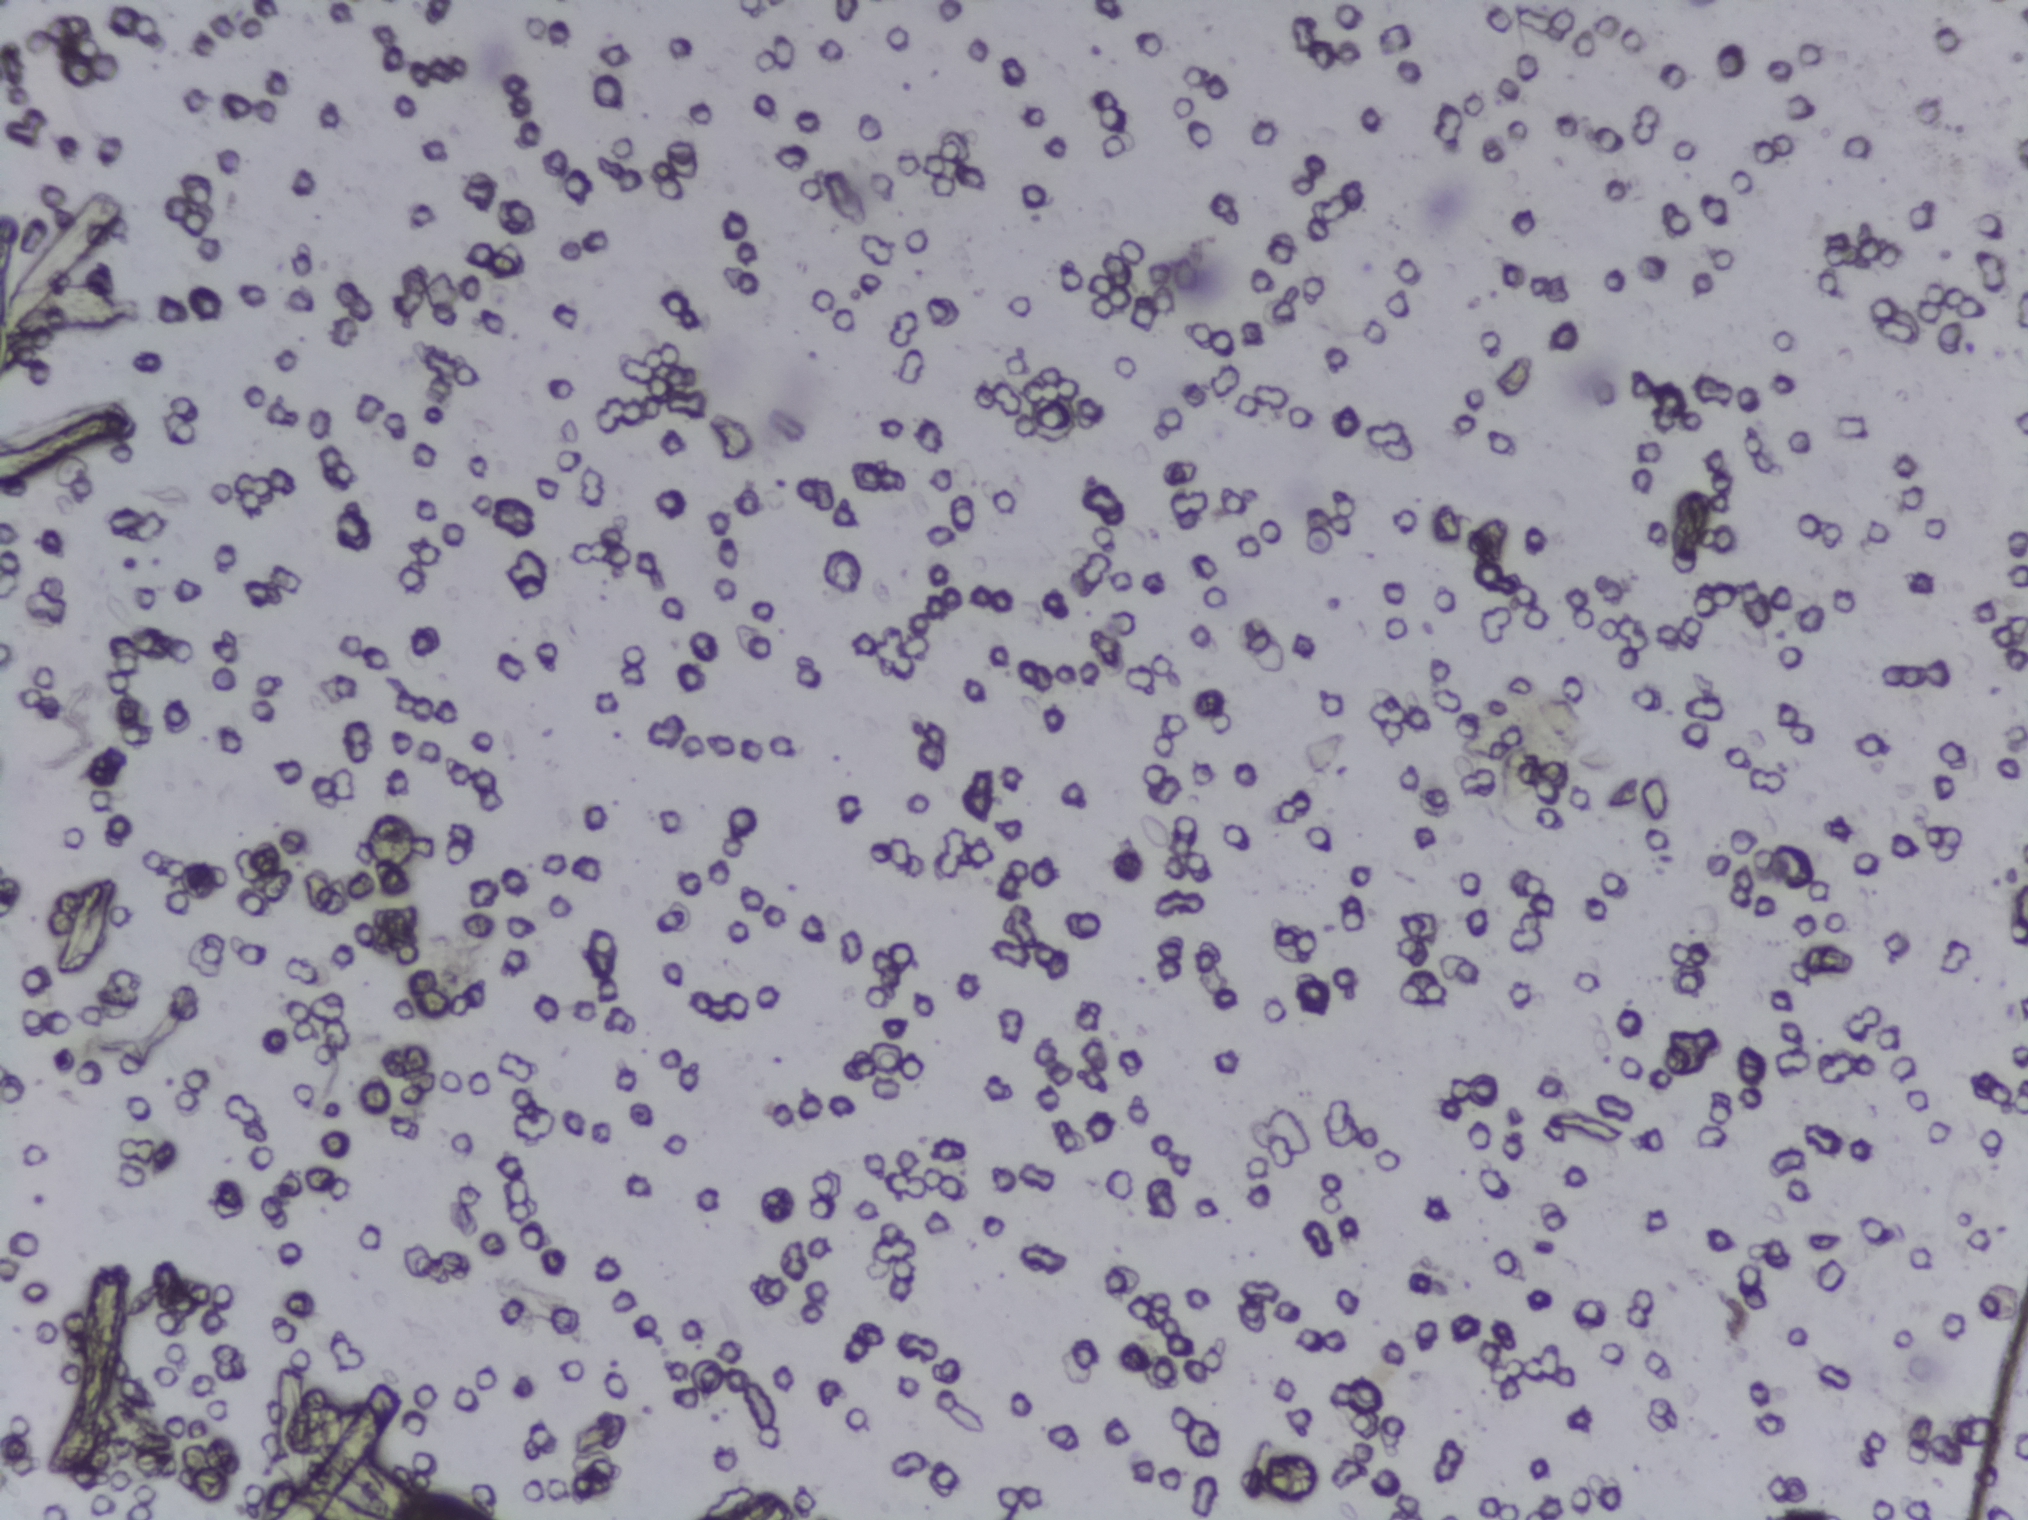
One field of view of a urine filter membrane, 4× objective, 2028 × 1520 pixels.
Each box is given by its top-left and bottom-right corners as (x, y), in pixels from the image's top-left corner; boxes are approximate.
No Schistosoma egg is outlined in this image's expert annotation.